Photograph from an automated digital microscope: urine filter membrane, 4× objective.
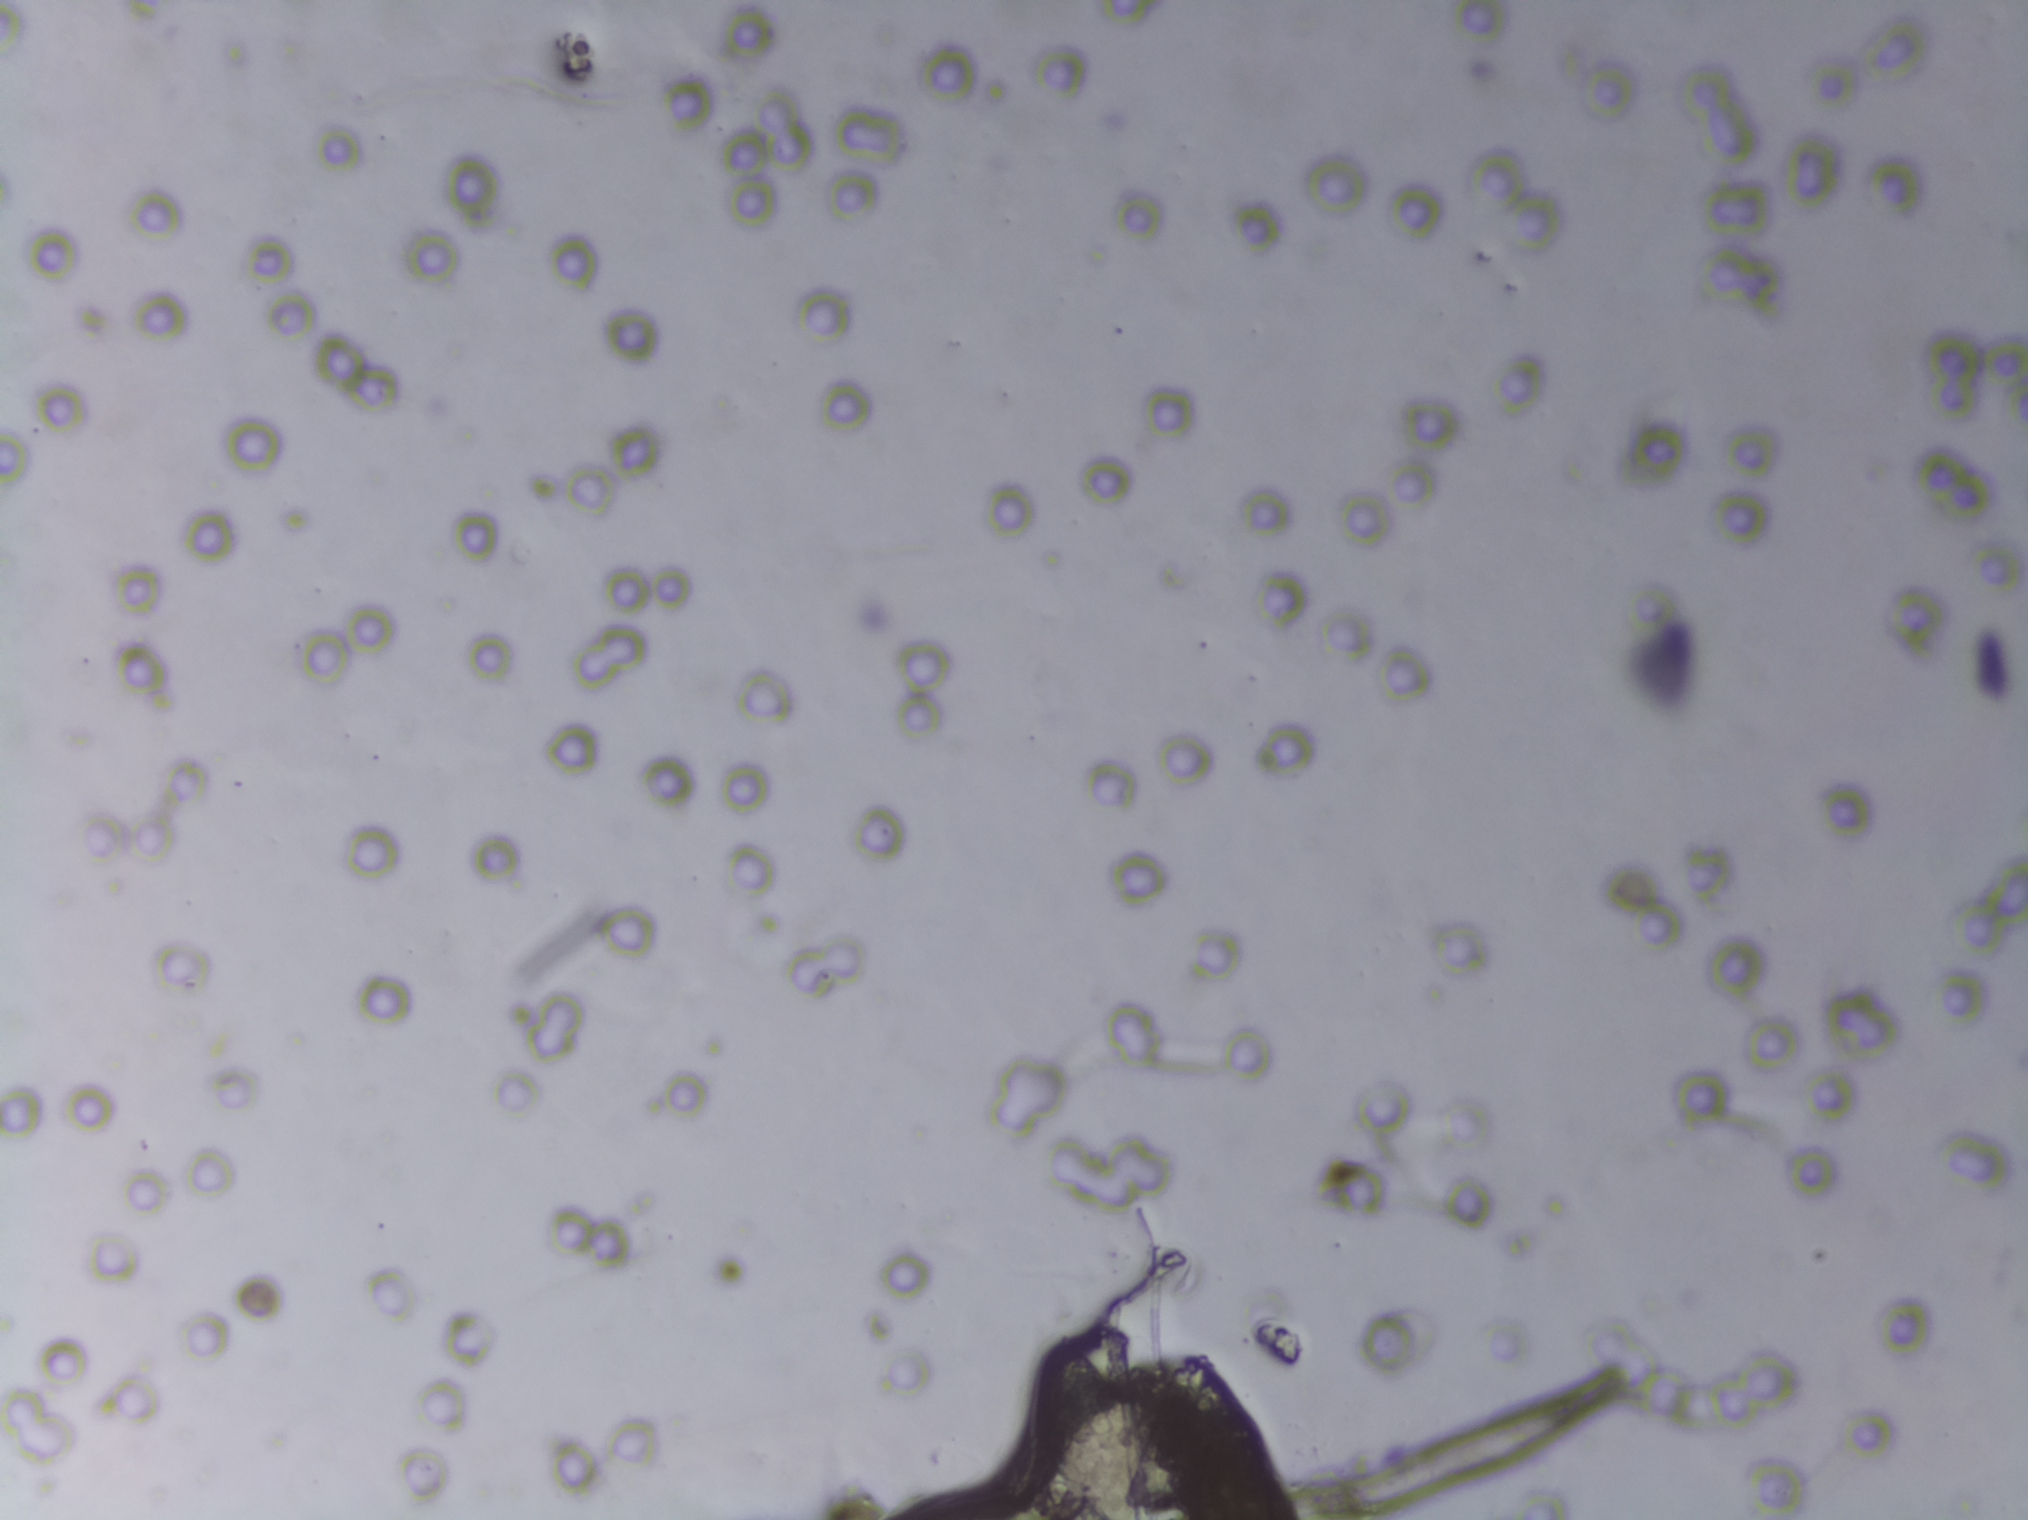
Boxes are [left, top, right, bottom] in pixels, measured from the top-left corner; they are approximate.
Schistosoma eggs are outlined in the expert annotation at [1031, 1335, 1143, 1519] (reaching the bottom edge of the frame). An outlined area can hold more than one egg.